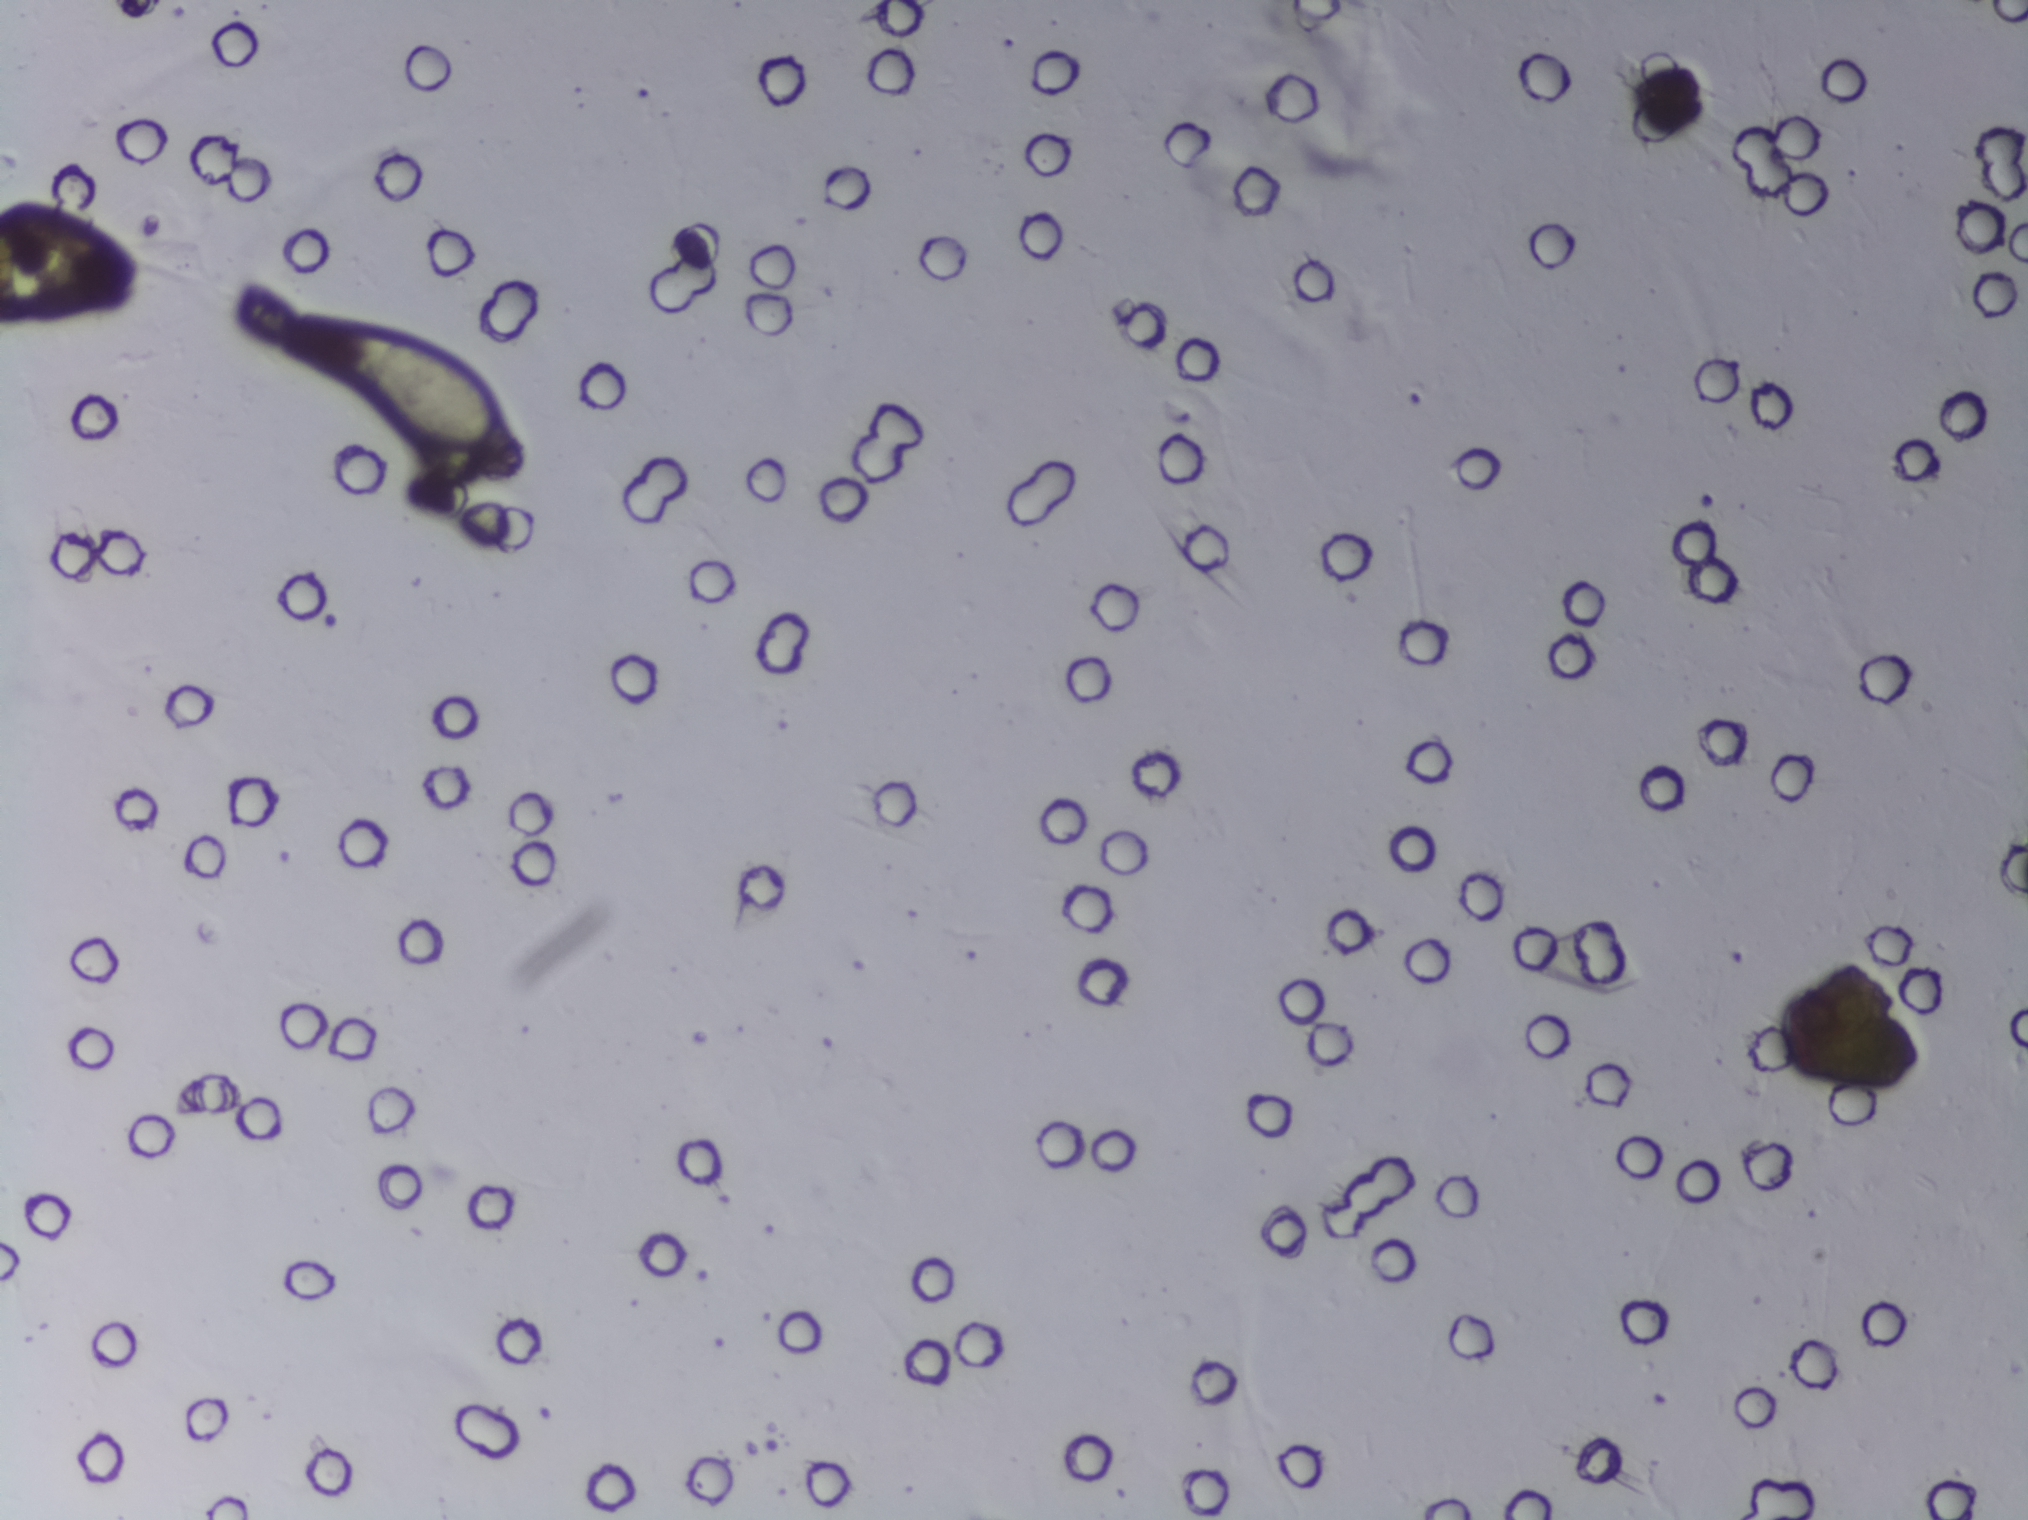
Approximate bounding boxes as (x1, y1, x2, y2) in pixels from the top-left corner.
One area of this image is outlined as Schistosoma eggs: (336, 325, 521, 459). A single outlined area may contain several eggs.
Photograph from an automated digital microscope: urine filter membrane, 4× objective. Field of view: about 1.5 mm wide and 1.1 mm high.